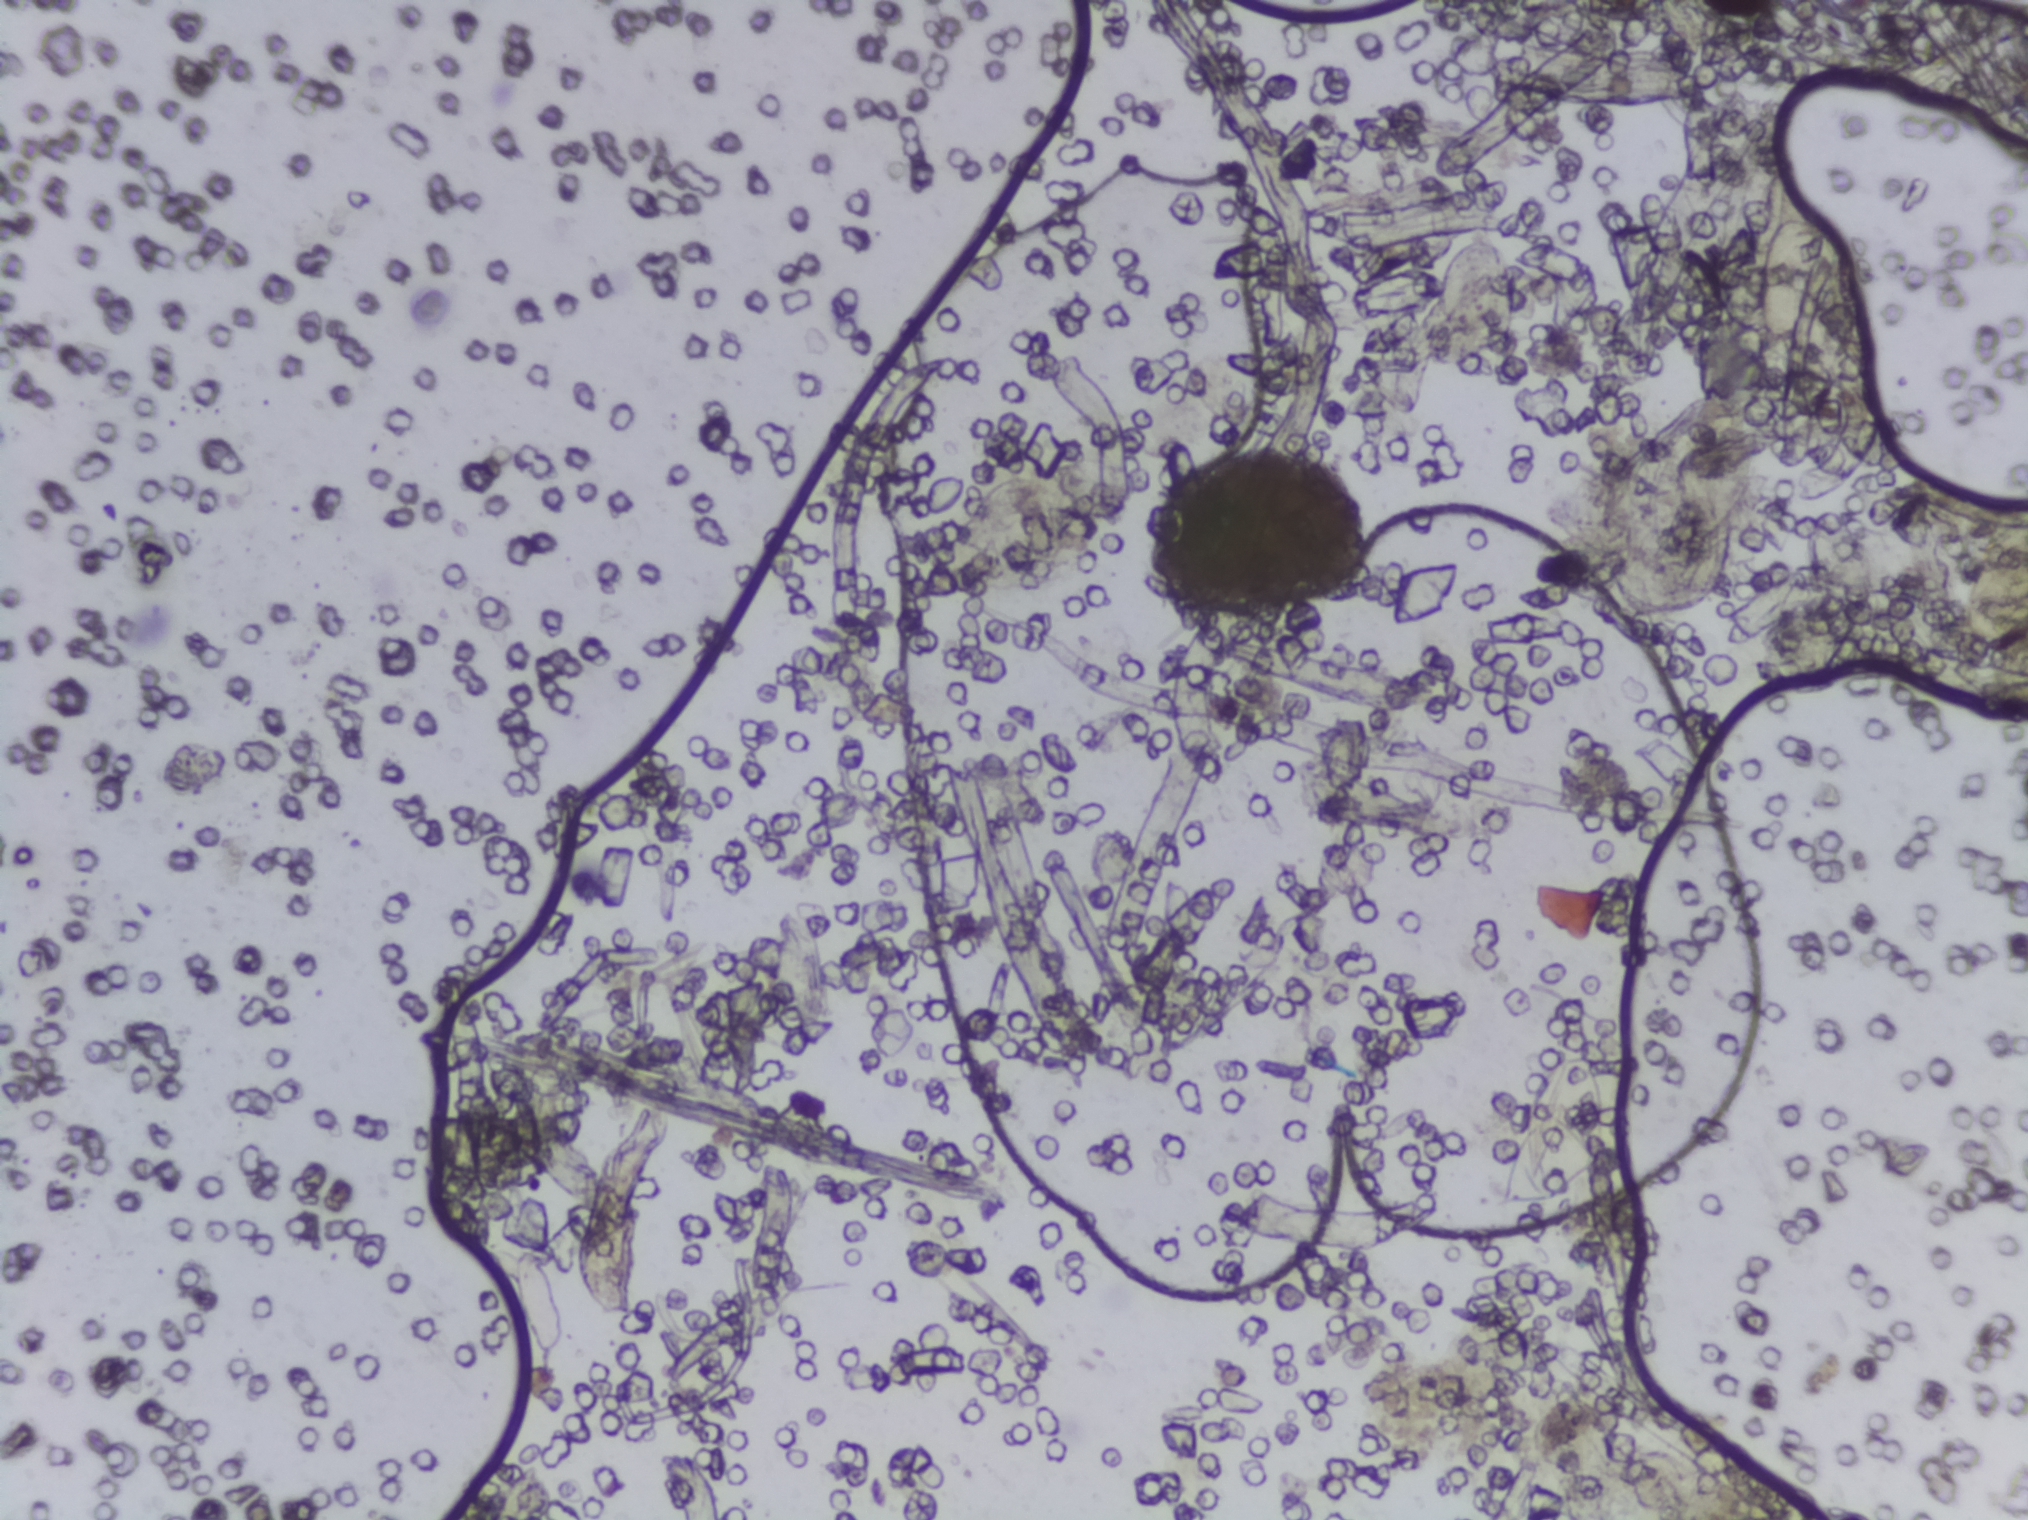
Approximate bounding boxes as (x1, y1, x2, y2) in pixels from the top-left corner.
Four areas of this image are outlined as Schistosoma eggs, from left to right: (768, 909, 827, 1045); (1433, 230, 1522, 374); (1500, 1014, 1638, 1211); (1803, 509, 1880, 611). Eggs that touch can end up inside the same outlined area. Any one outlined egg may, rarely, be S. mansoni rather than S. haematobium.
One field of view of a urine filter membrane, 4× objective, 2028 × 1520 pixels.